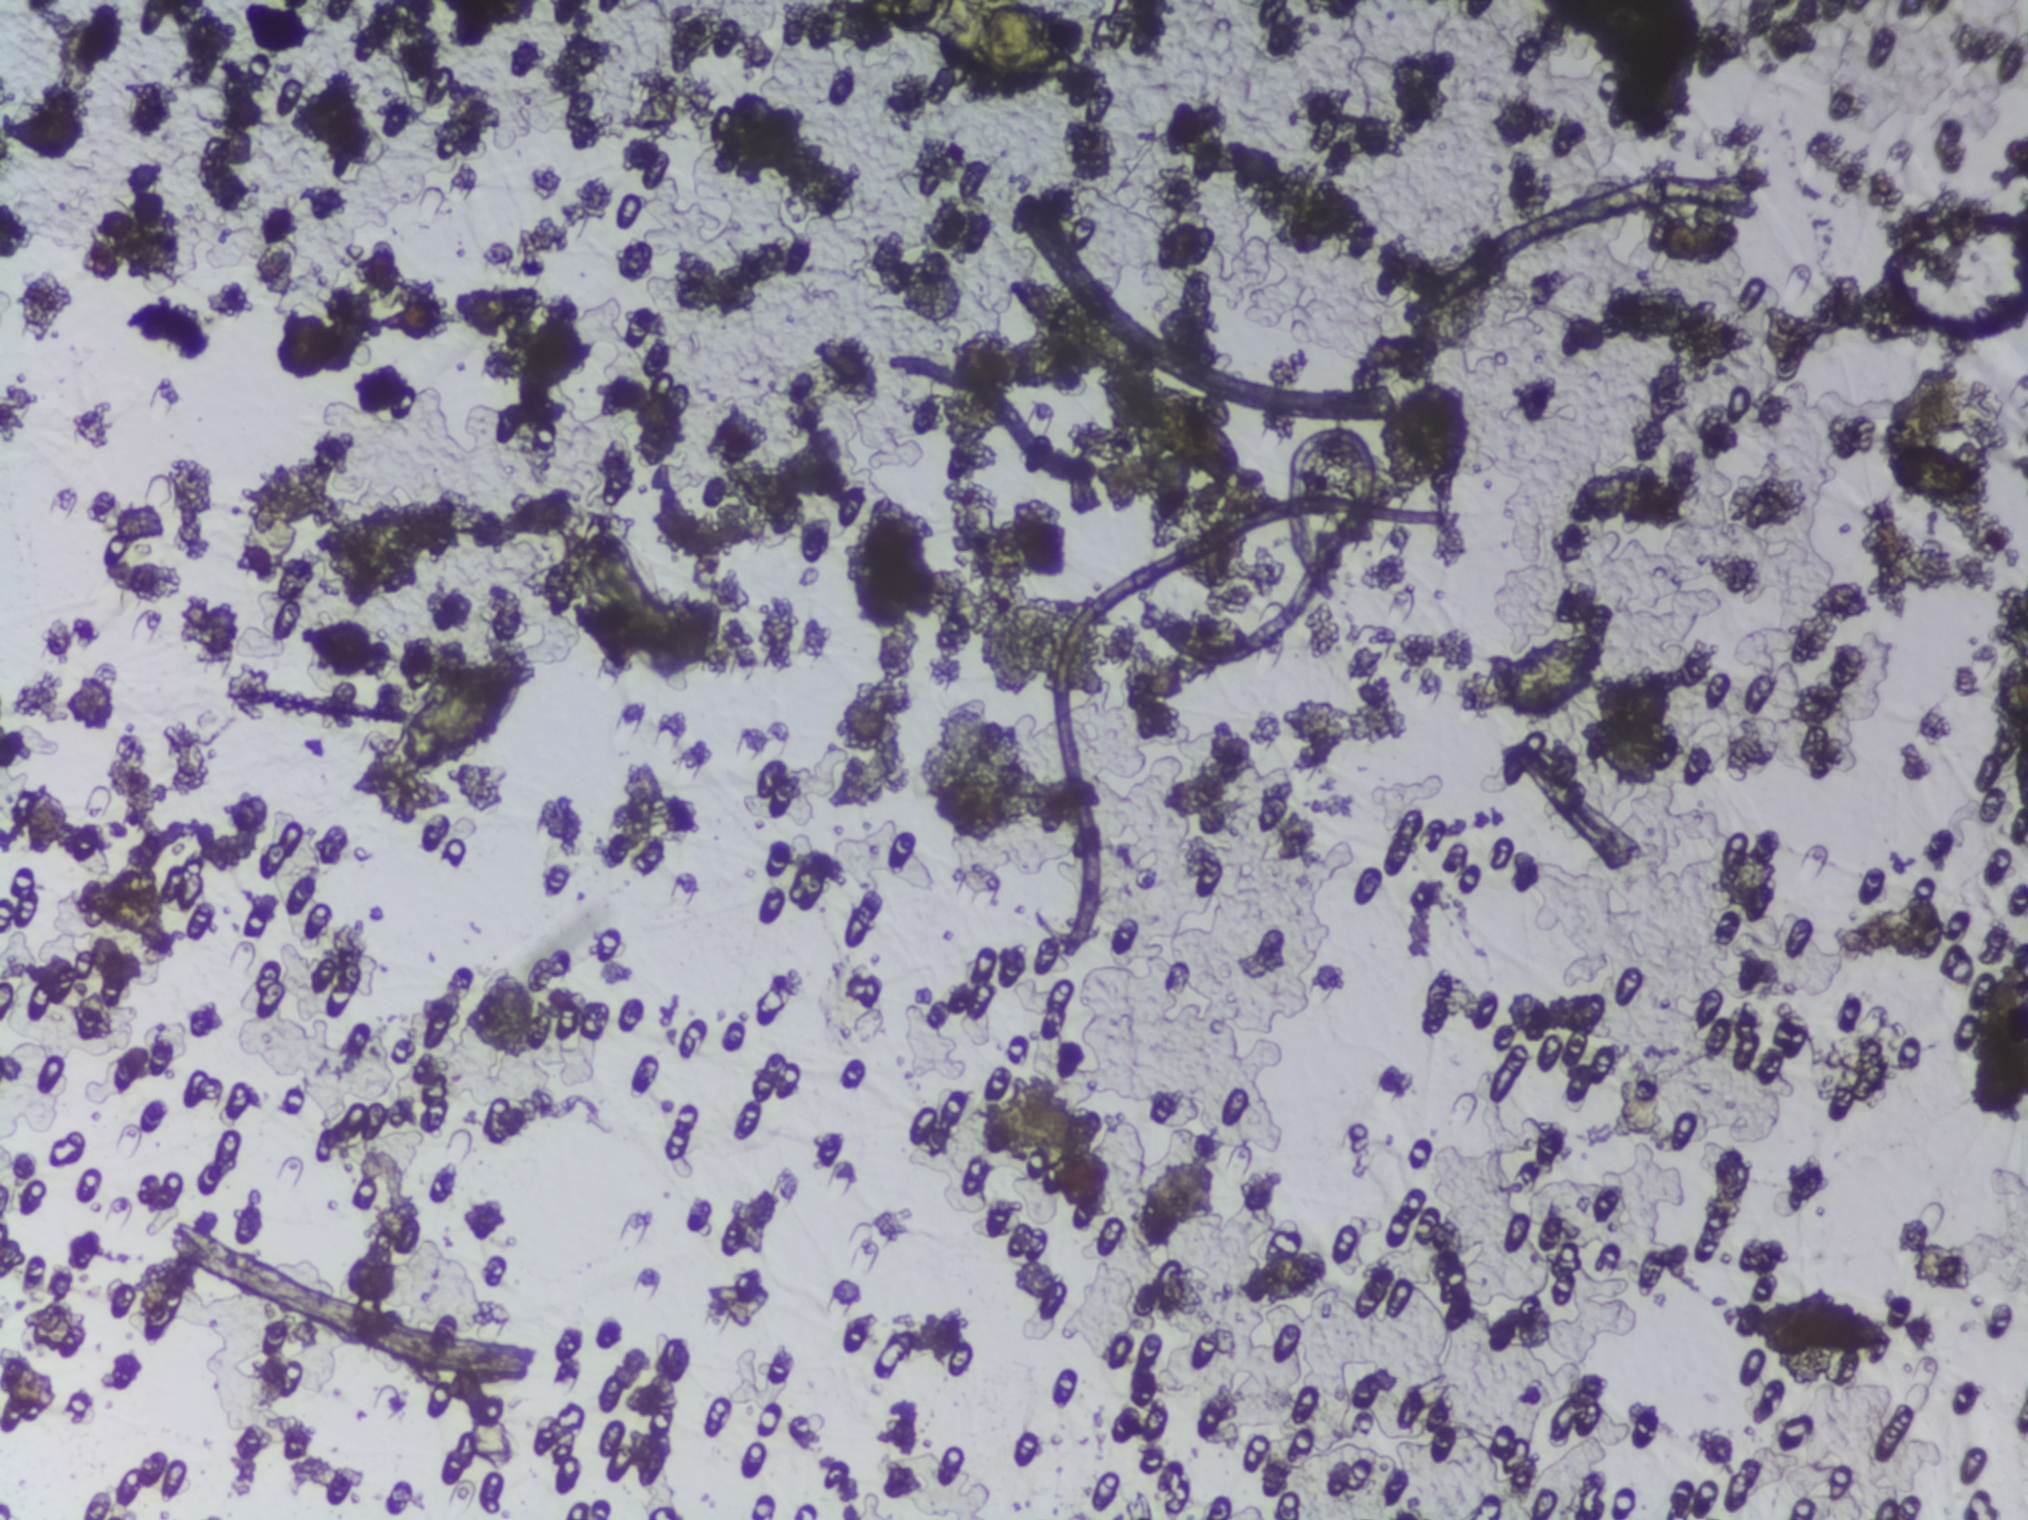
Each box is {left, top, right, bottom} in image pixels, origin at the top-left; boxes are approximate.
Areas outlined as Schistosoma eggs: {366, 655, 544, 788}; {1494, 633, 1603, 714}; {1885, 444, 1981, 502}. A single outlined area may contain several eggs.
Urine filtration membrane under a 4× objective, photographed by an automated digital microscope. The field of view is about 1.5 mm × 1.1 mm.